Photograph from an automated digital microscope: urine filter membrane, 4× objective.
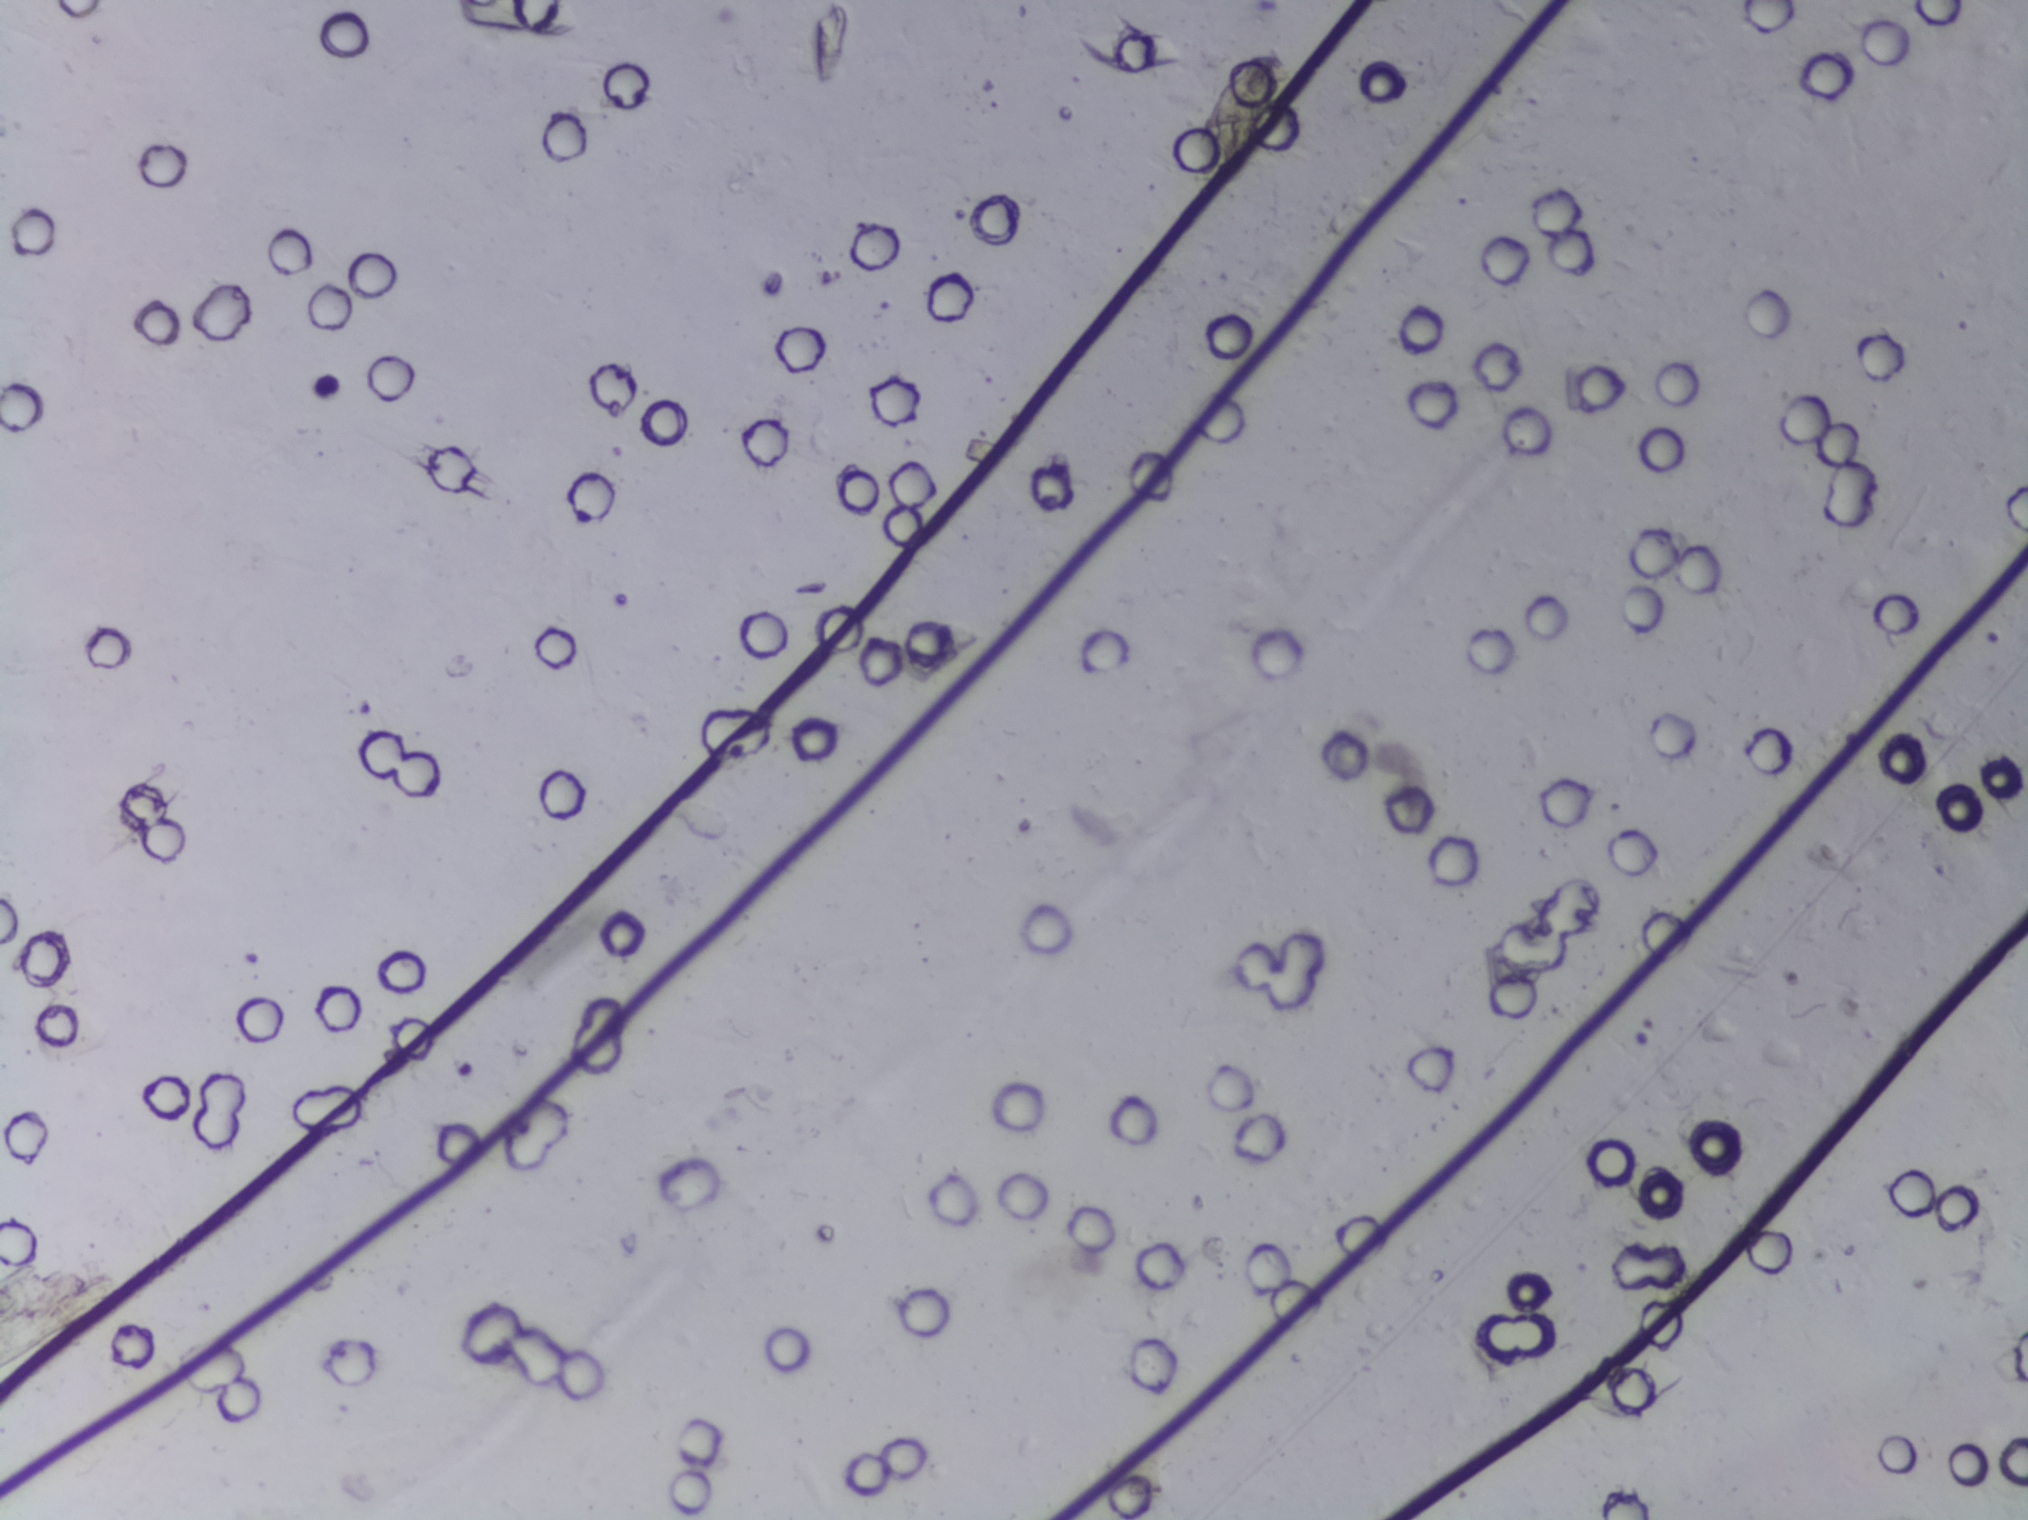
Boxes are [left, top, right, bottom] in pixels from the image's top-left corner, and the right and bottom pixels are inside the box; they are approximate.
The expert annotation outlines no Schistosoma egg in this image.